Photomicrograph of a urine filtration membrane, 4× objective.
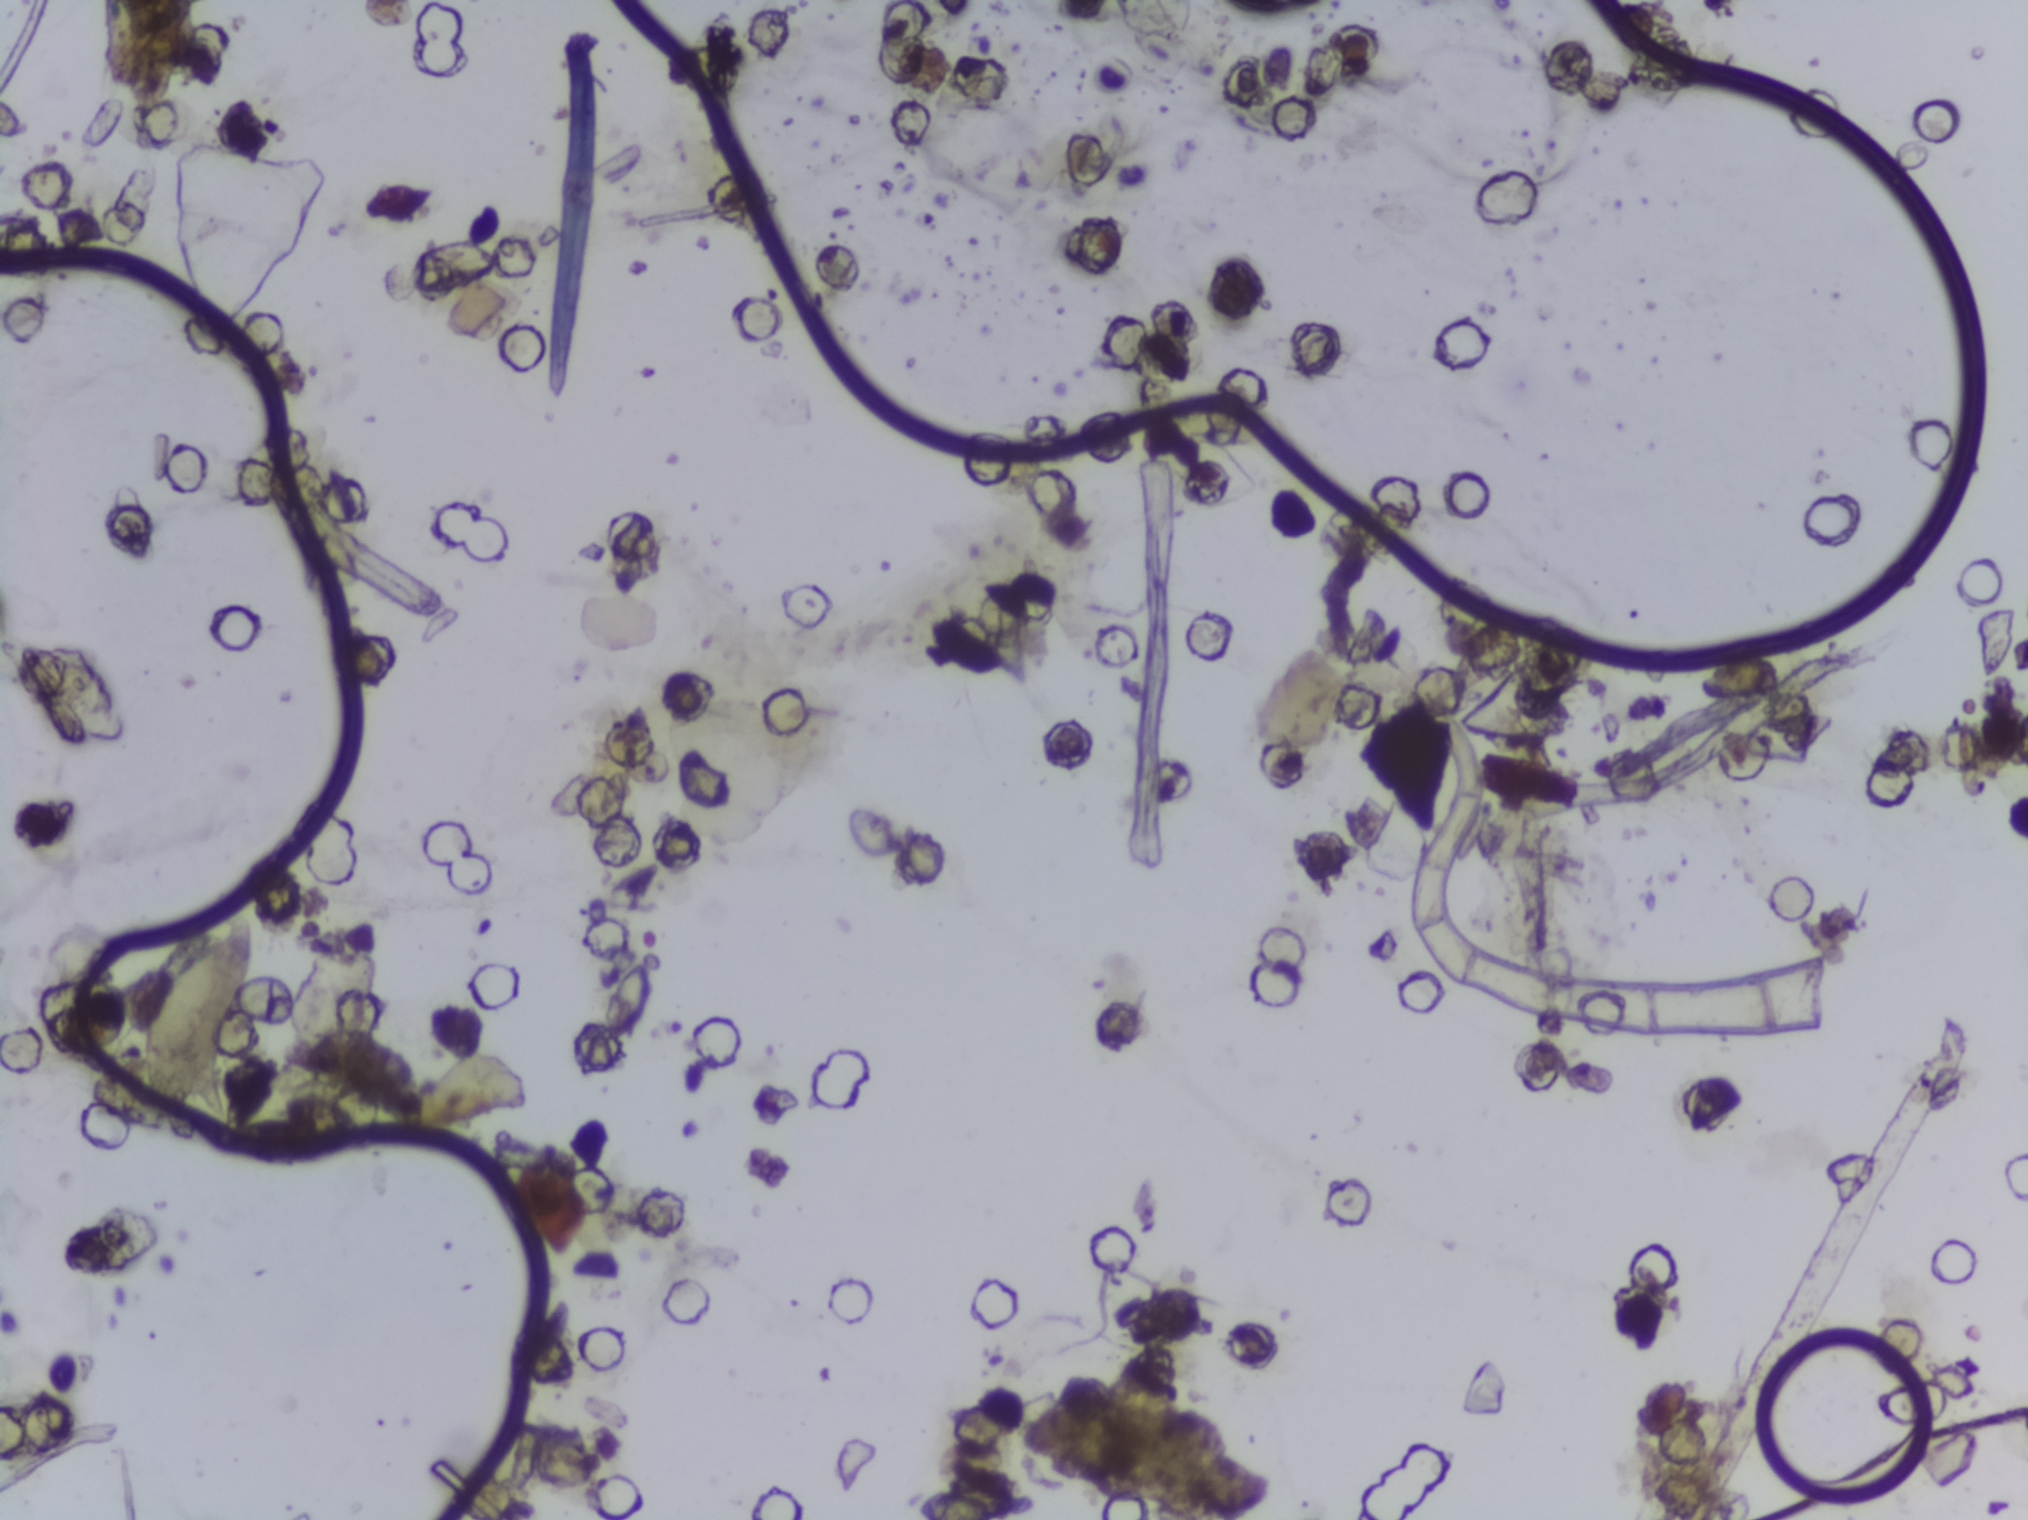
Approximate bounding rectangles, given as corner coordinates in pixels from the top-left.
Outlined Schistosoma egg areas:
1. (x1=115, y1=918, x2=258, y2=1126)
The marked pixels themselves, not the box around them, cover about 0.6% of the image. Eggs that touch can end up inside the same outlined area.